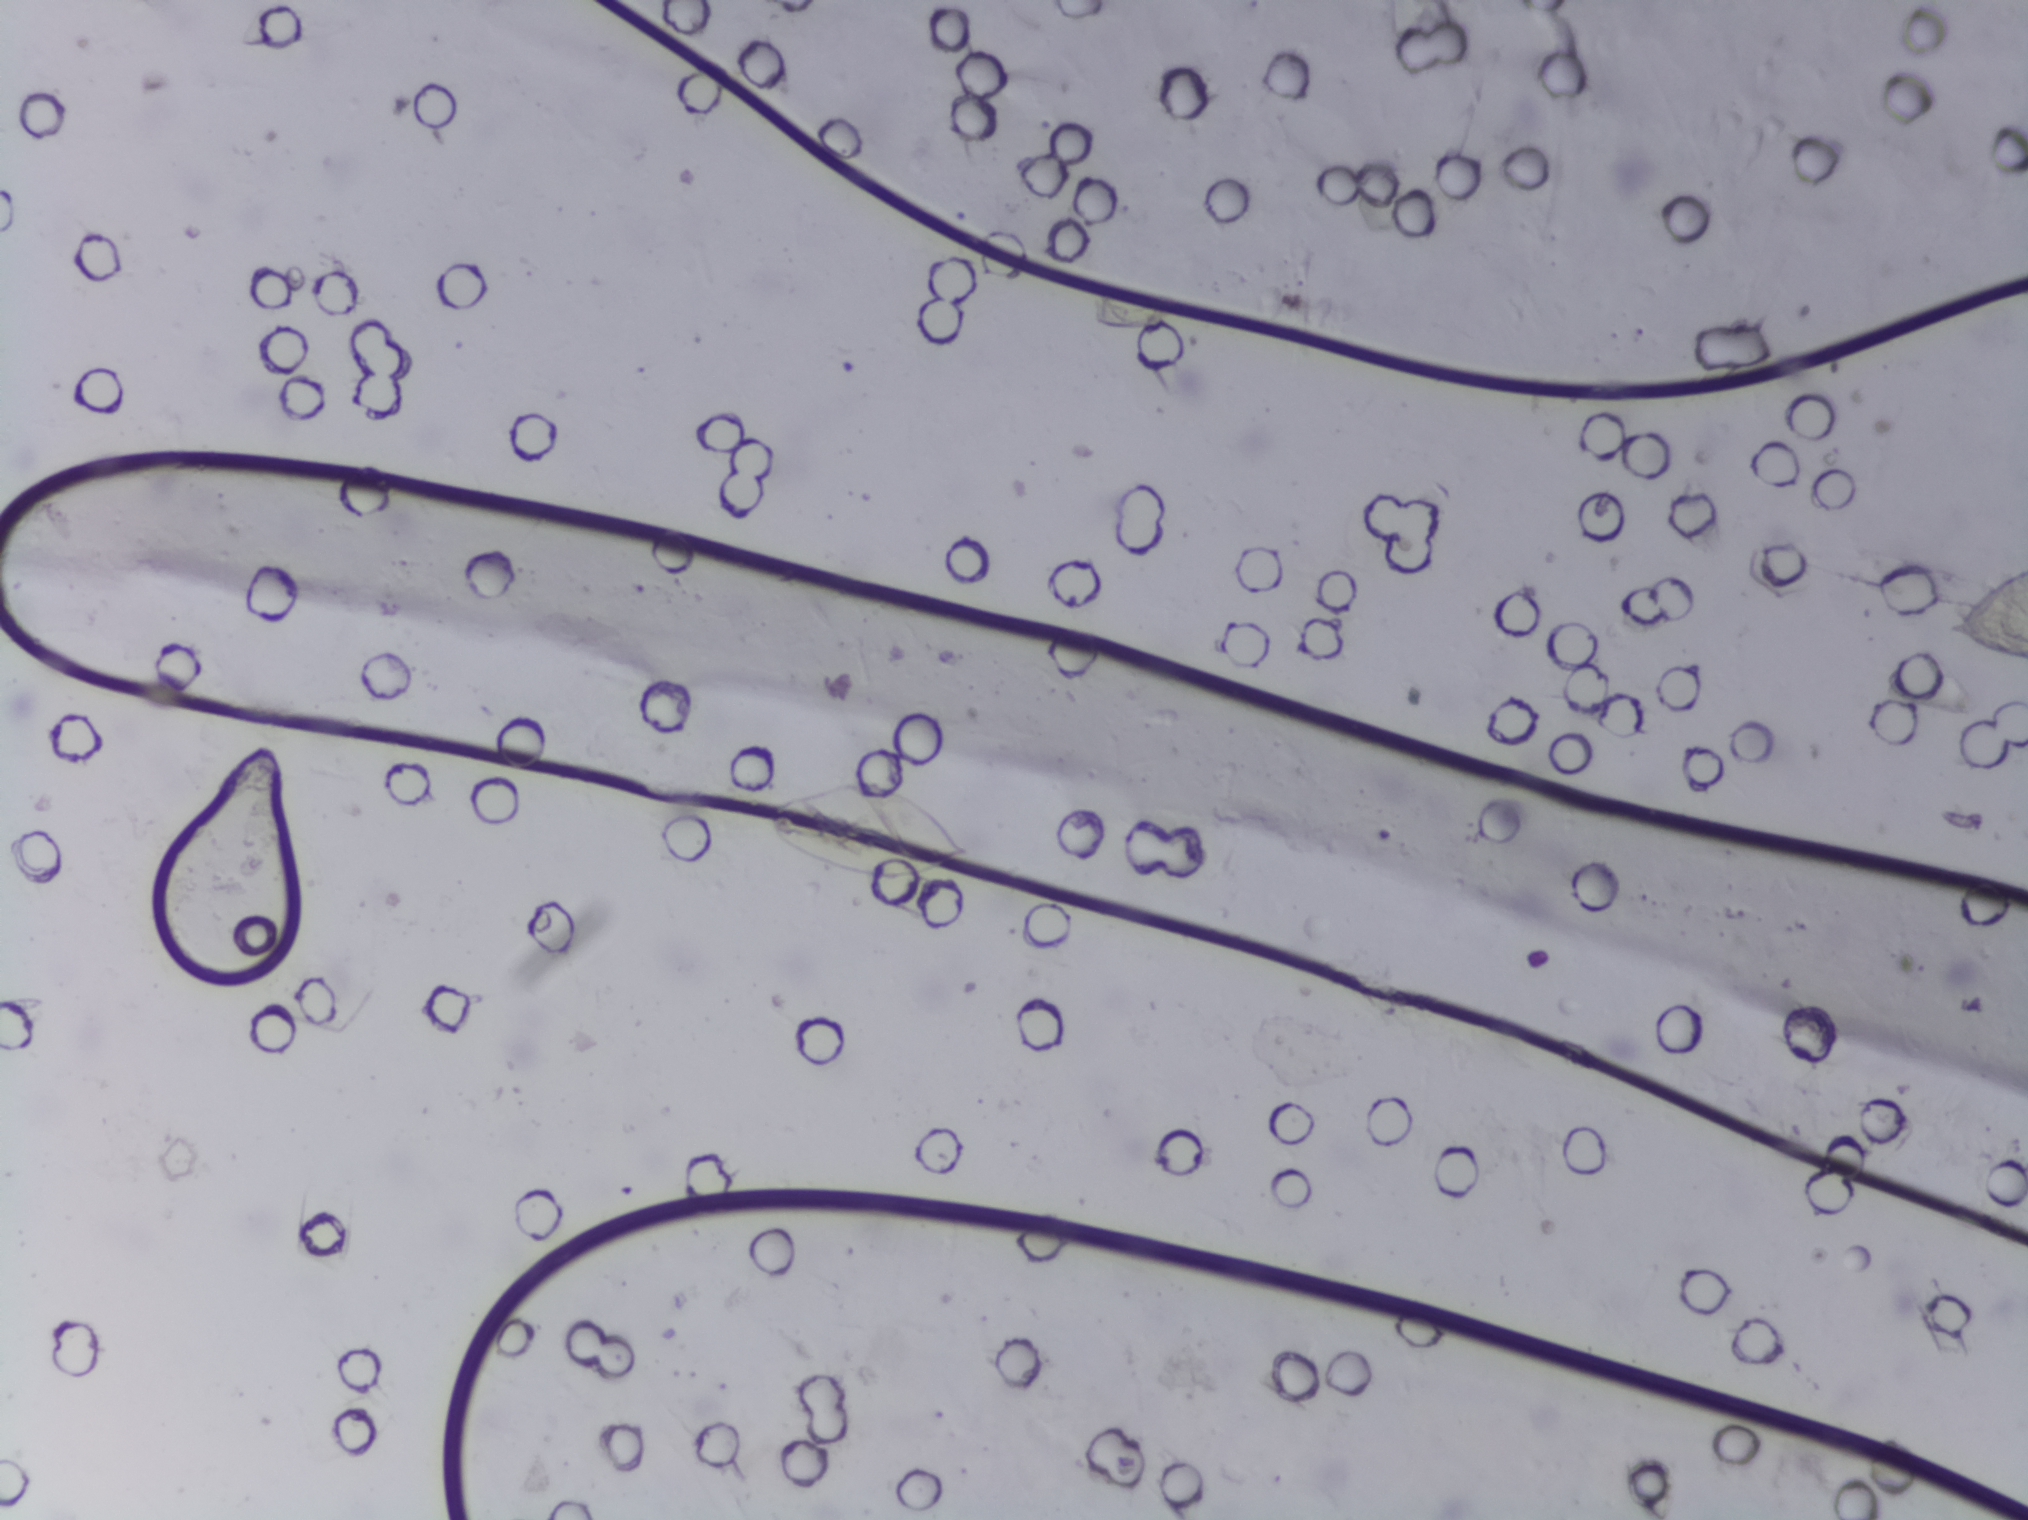
Photomicrograph of a urine filtration membrane, 4× objective.
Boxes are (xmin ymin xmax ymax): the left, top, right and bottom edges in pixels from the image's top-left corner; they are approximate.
Areas outlined as Schistosoma eggs: (xmin=813 ymin=768 xmax=846 ymax=774); (xmin=765 ymin=768 xmax=970 ymax=885); (xmin=1941 ymin=558 xmax=2027 ymax=664) (reaching the right edge of the frame). The marked pixels themselves, not the boxes around them, cover about 0.8% of the image. A single outlined area may contain several eggs. Any one outlined egg may, rarely, be S. mansoni rather than S. haematobium.